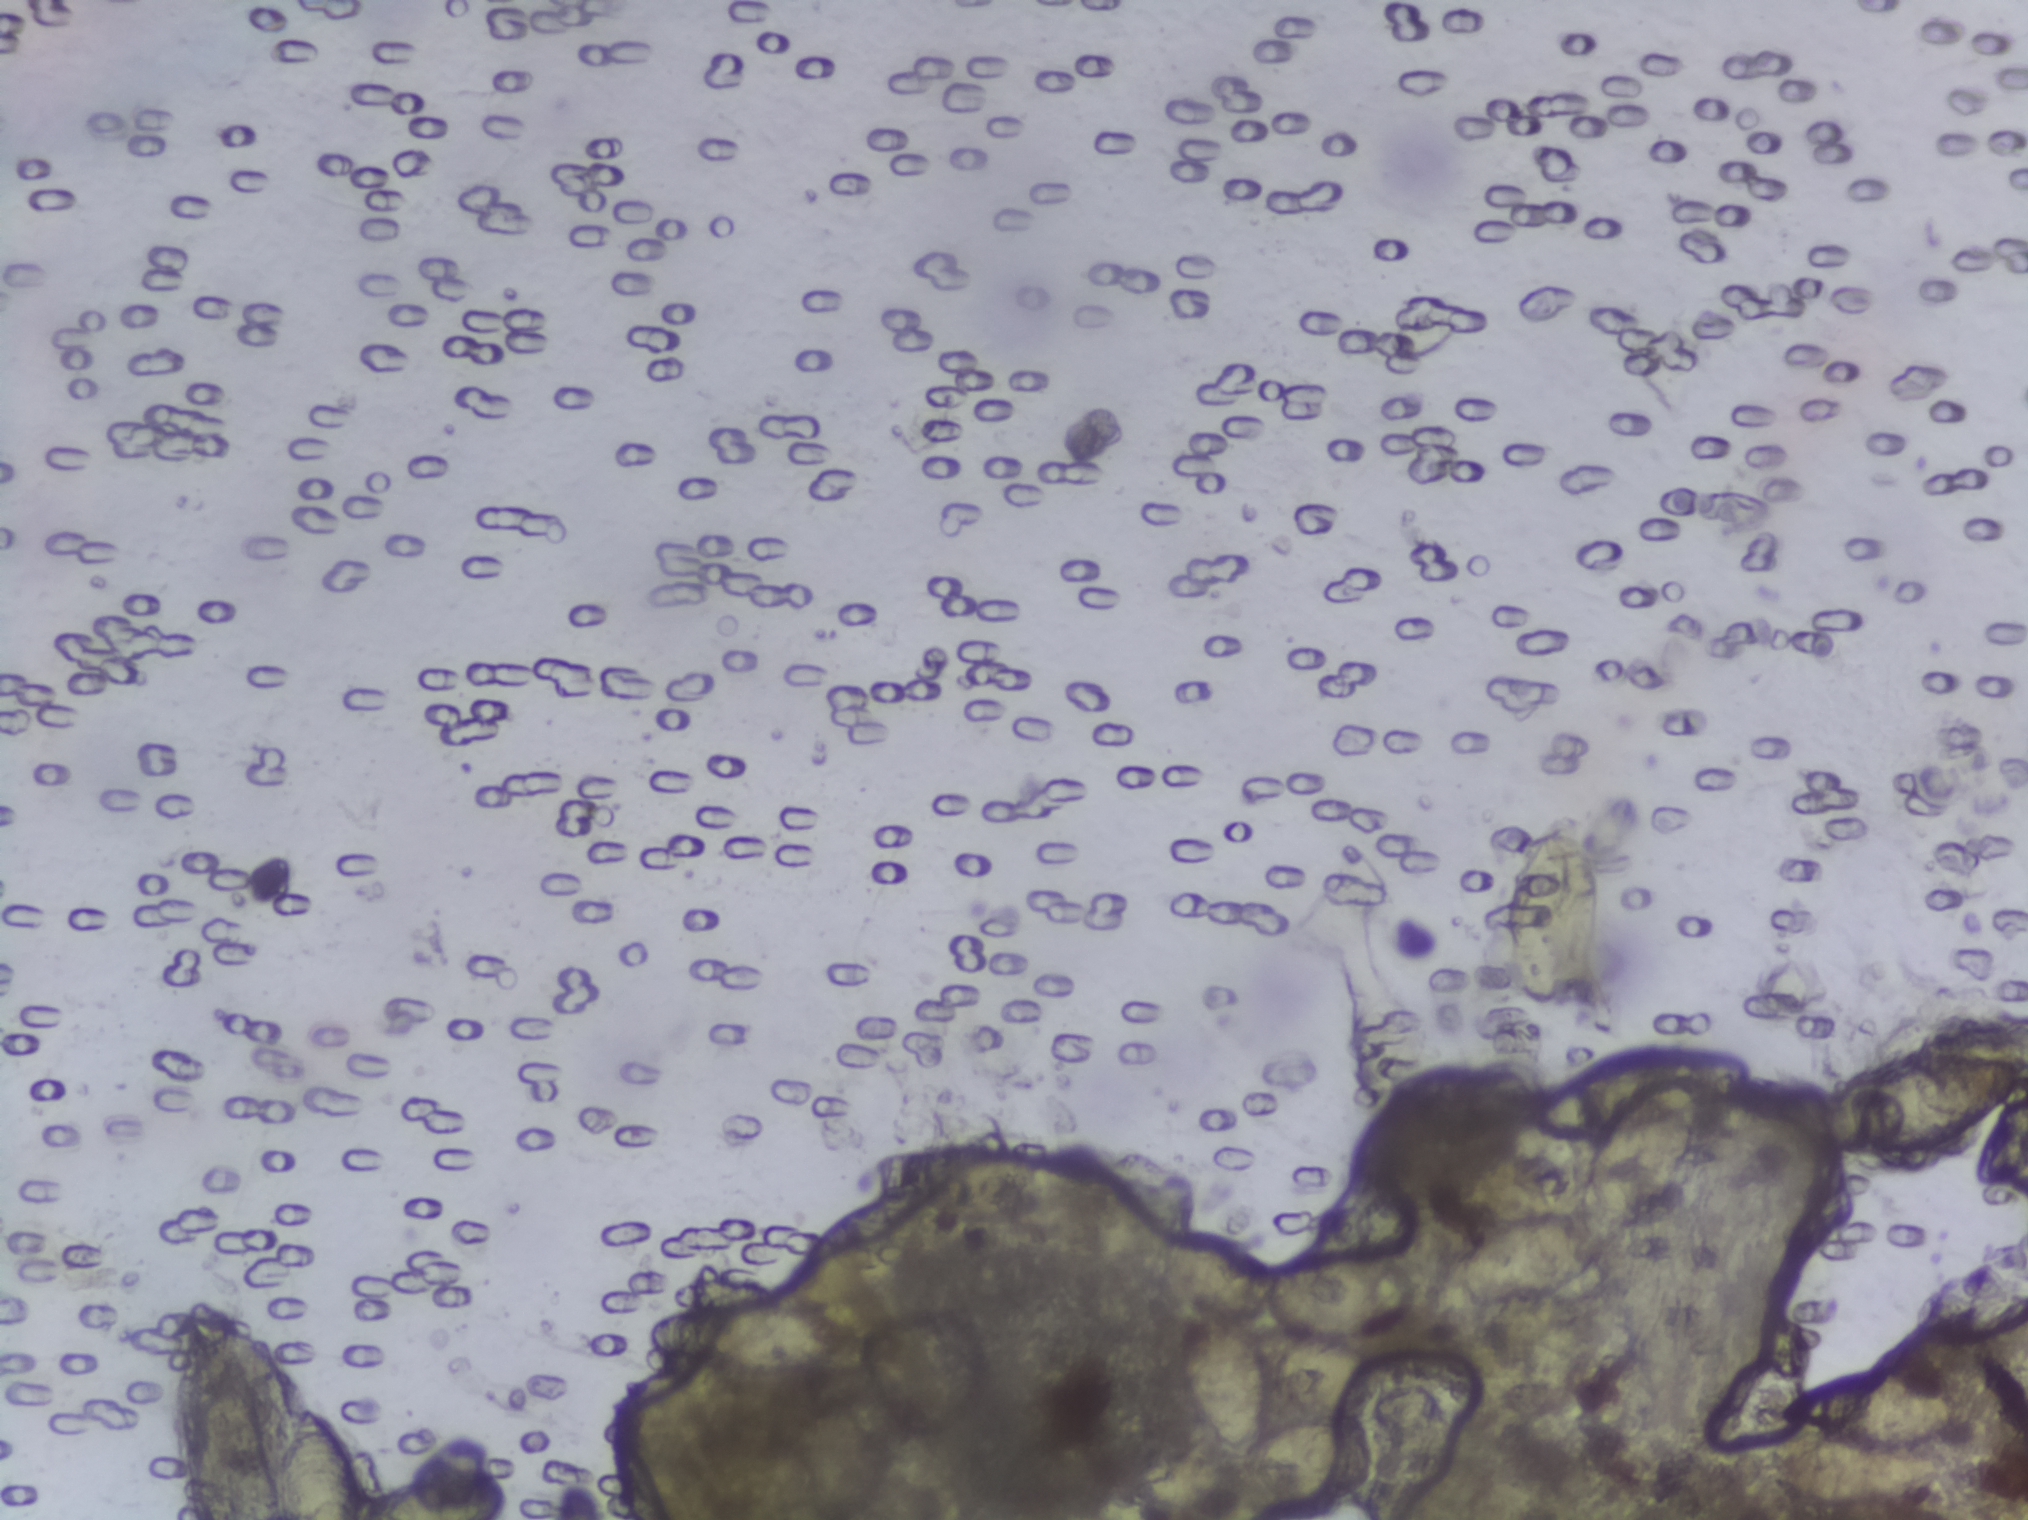
One field of view of a urine filter membrane, 4× objective, 2028 × 1520 pixels.
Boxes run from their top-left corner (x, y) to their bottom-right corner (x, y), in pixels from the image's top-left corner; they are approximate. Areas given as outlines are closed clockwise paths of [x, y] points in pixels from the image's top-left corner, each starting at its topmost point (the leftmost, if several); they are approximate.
Schistosoma egg areas, outlined: box (274, 1406) to (511, 1519) (reaching the bottom edge of the frame); box (646, 1301) to (851, 1373); box (1091, 1455) to (1219, 1519) (reaching the bottom edge of the frame); outline [1194, 1289], [1226, 1301], [1260, 1347], [1267, 1422], [1256, 1454], [1277, 1433], [1305, 1420], [1339, 1428], [1339, 1462], [1311, 1498], [1239, 1512], [1242, 1473], [1226, 1467], [1177, 1378], [1177, 1344]; box (1262, 1256) to (1419, 1337); outline [1657, 1054], [1741, 1056], [1750, 1062], [1750, 1075], [1731, 1098], [1705, 1113], [1704, 1134], [1675, 1184], [1630, 1229], [1603, 1240], [1566, 1286], [1547, 1297], [1500, 1306], [1459, 1303], [1454, 1276], [1500, 1221], [1539, 1210], [1582, 1210], [1598, 1138], [1531, 1125], [1540, 1105], [1591, 1060]; box (1495, 810) to (1612, 1013); box (1760, 1379) to (1955, 1500); box (1817, 1045) to (2025, 1163). An outlined area can hold more than one egg.